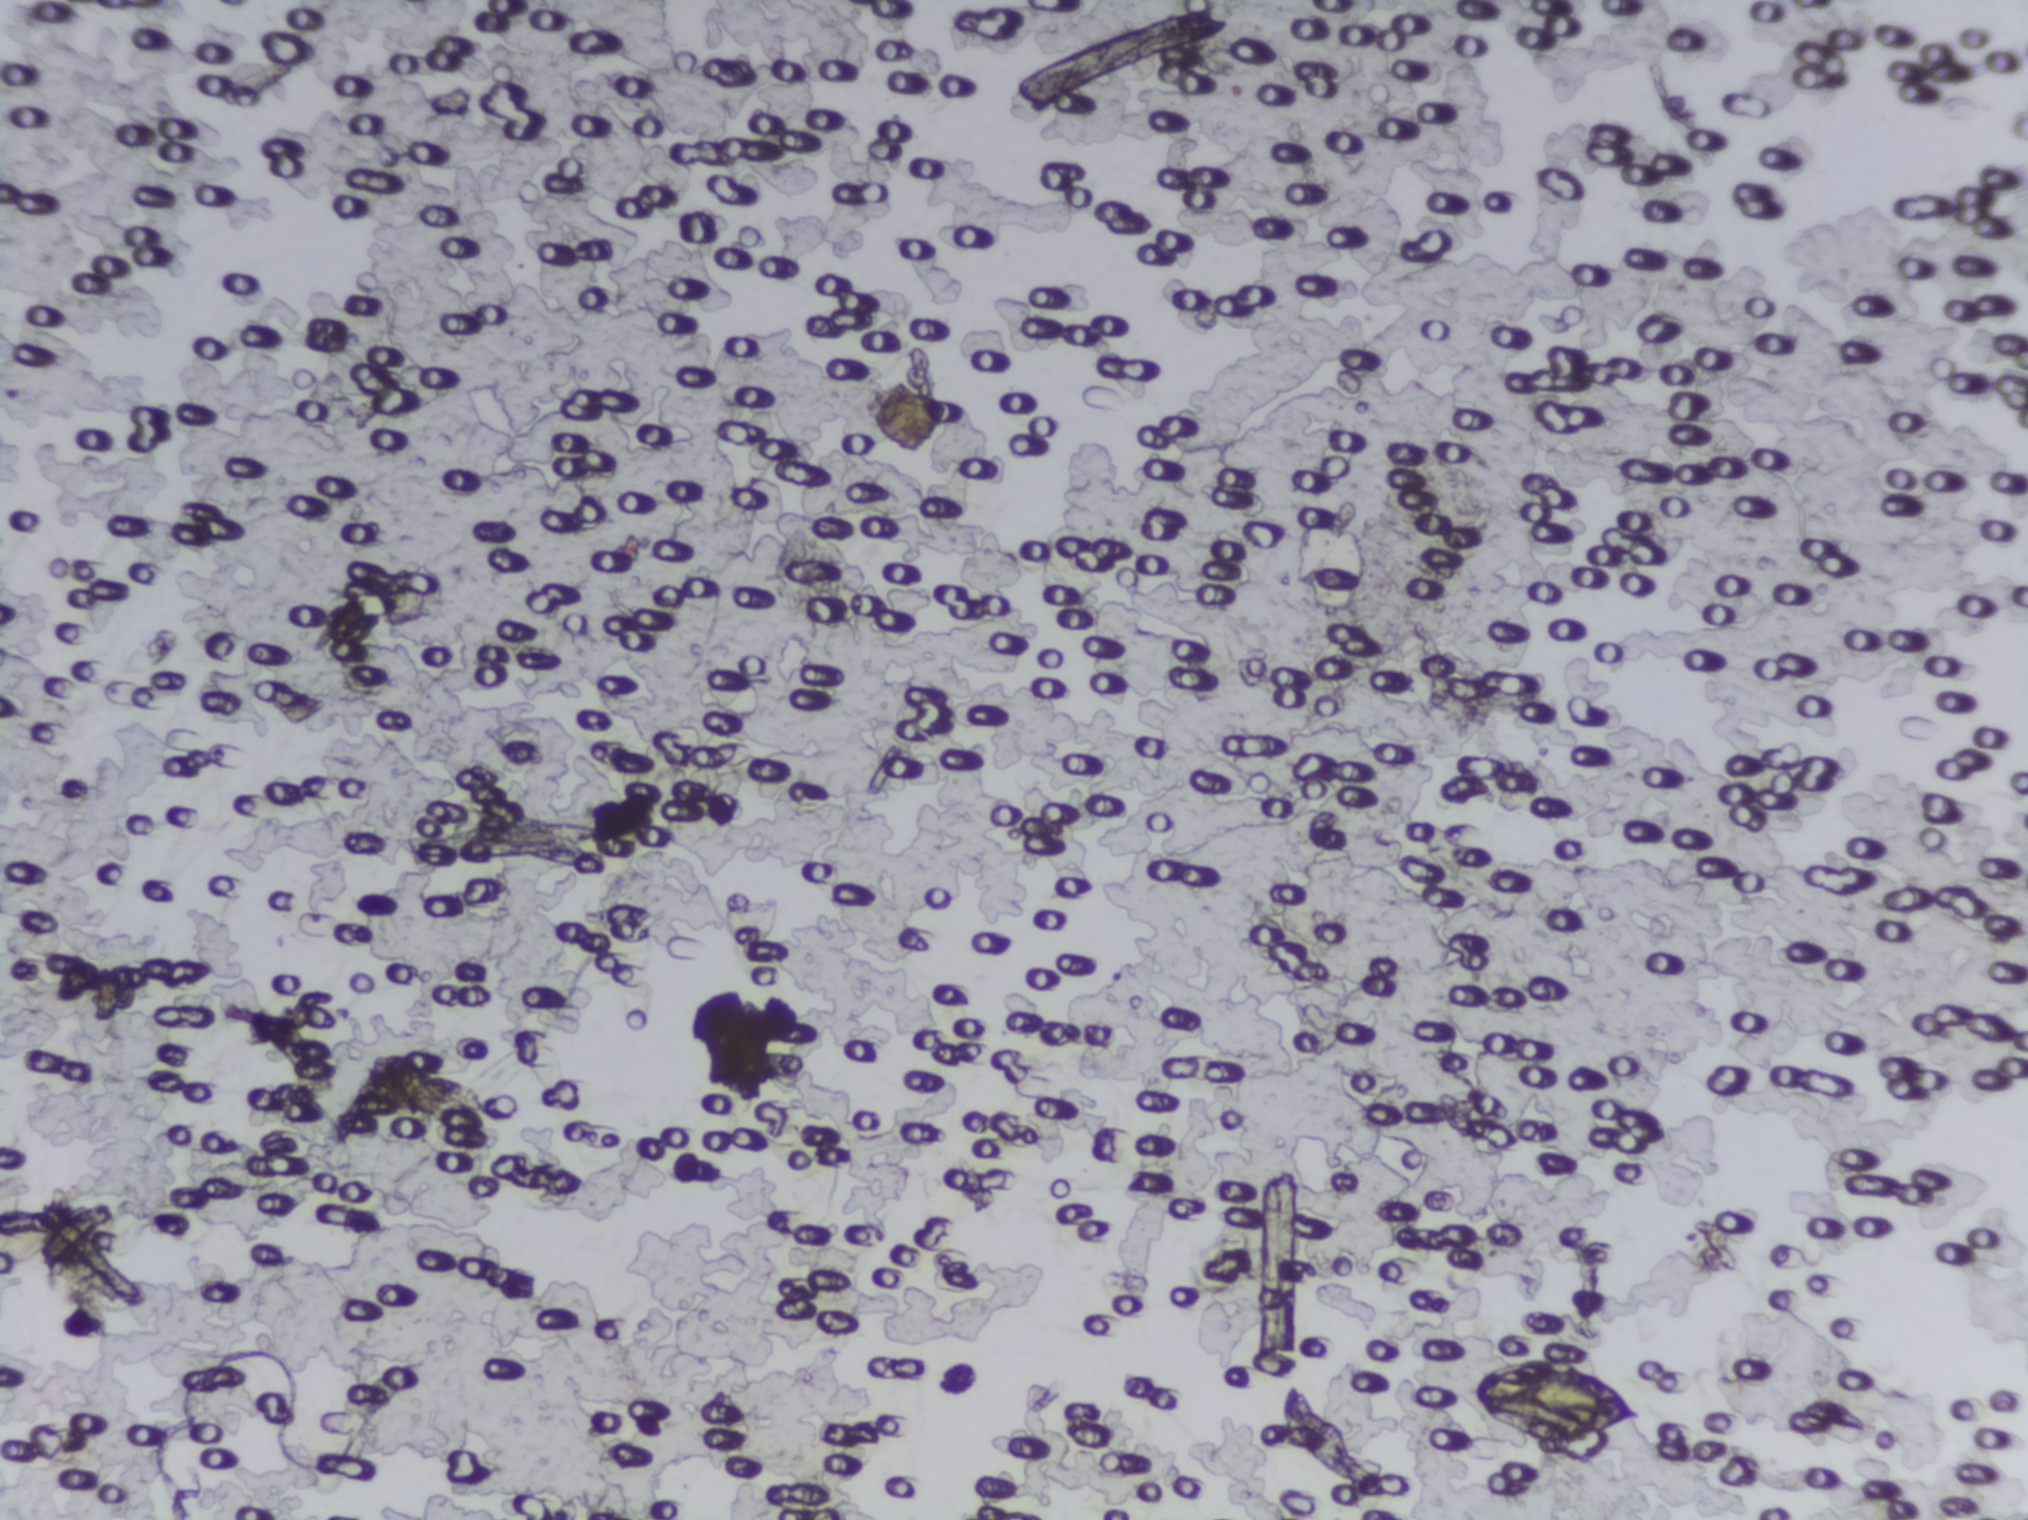
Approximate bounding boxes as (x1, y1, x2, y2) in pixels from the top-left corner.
One area of this image is outlined as Schistosoma eggs: (1463, 1349, 1654, 1460). A single outlined area may contain several eggs.
One field of view of a urine filter membrane, 4× objective, 2028 × 1520 pixels. The field of view is about 1.5 mm × 1.1 mm.